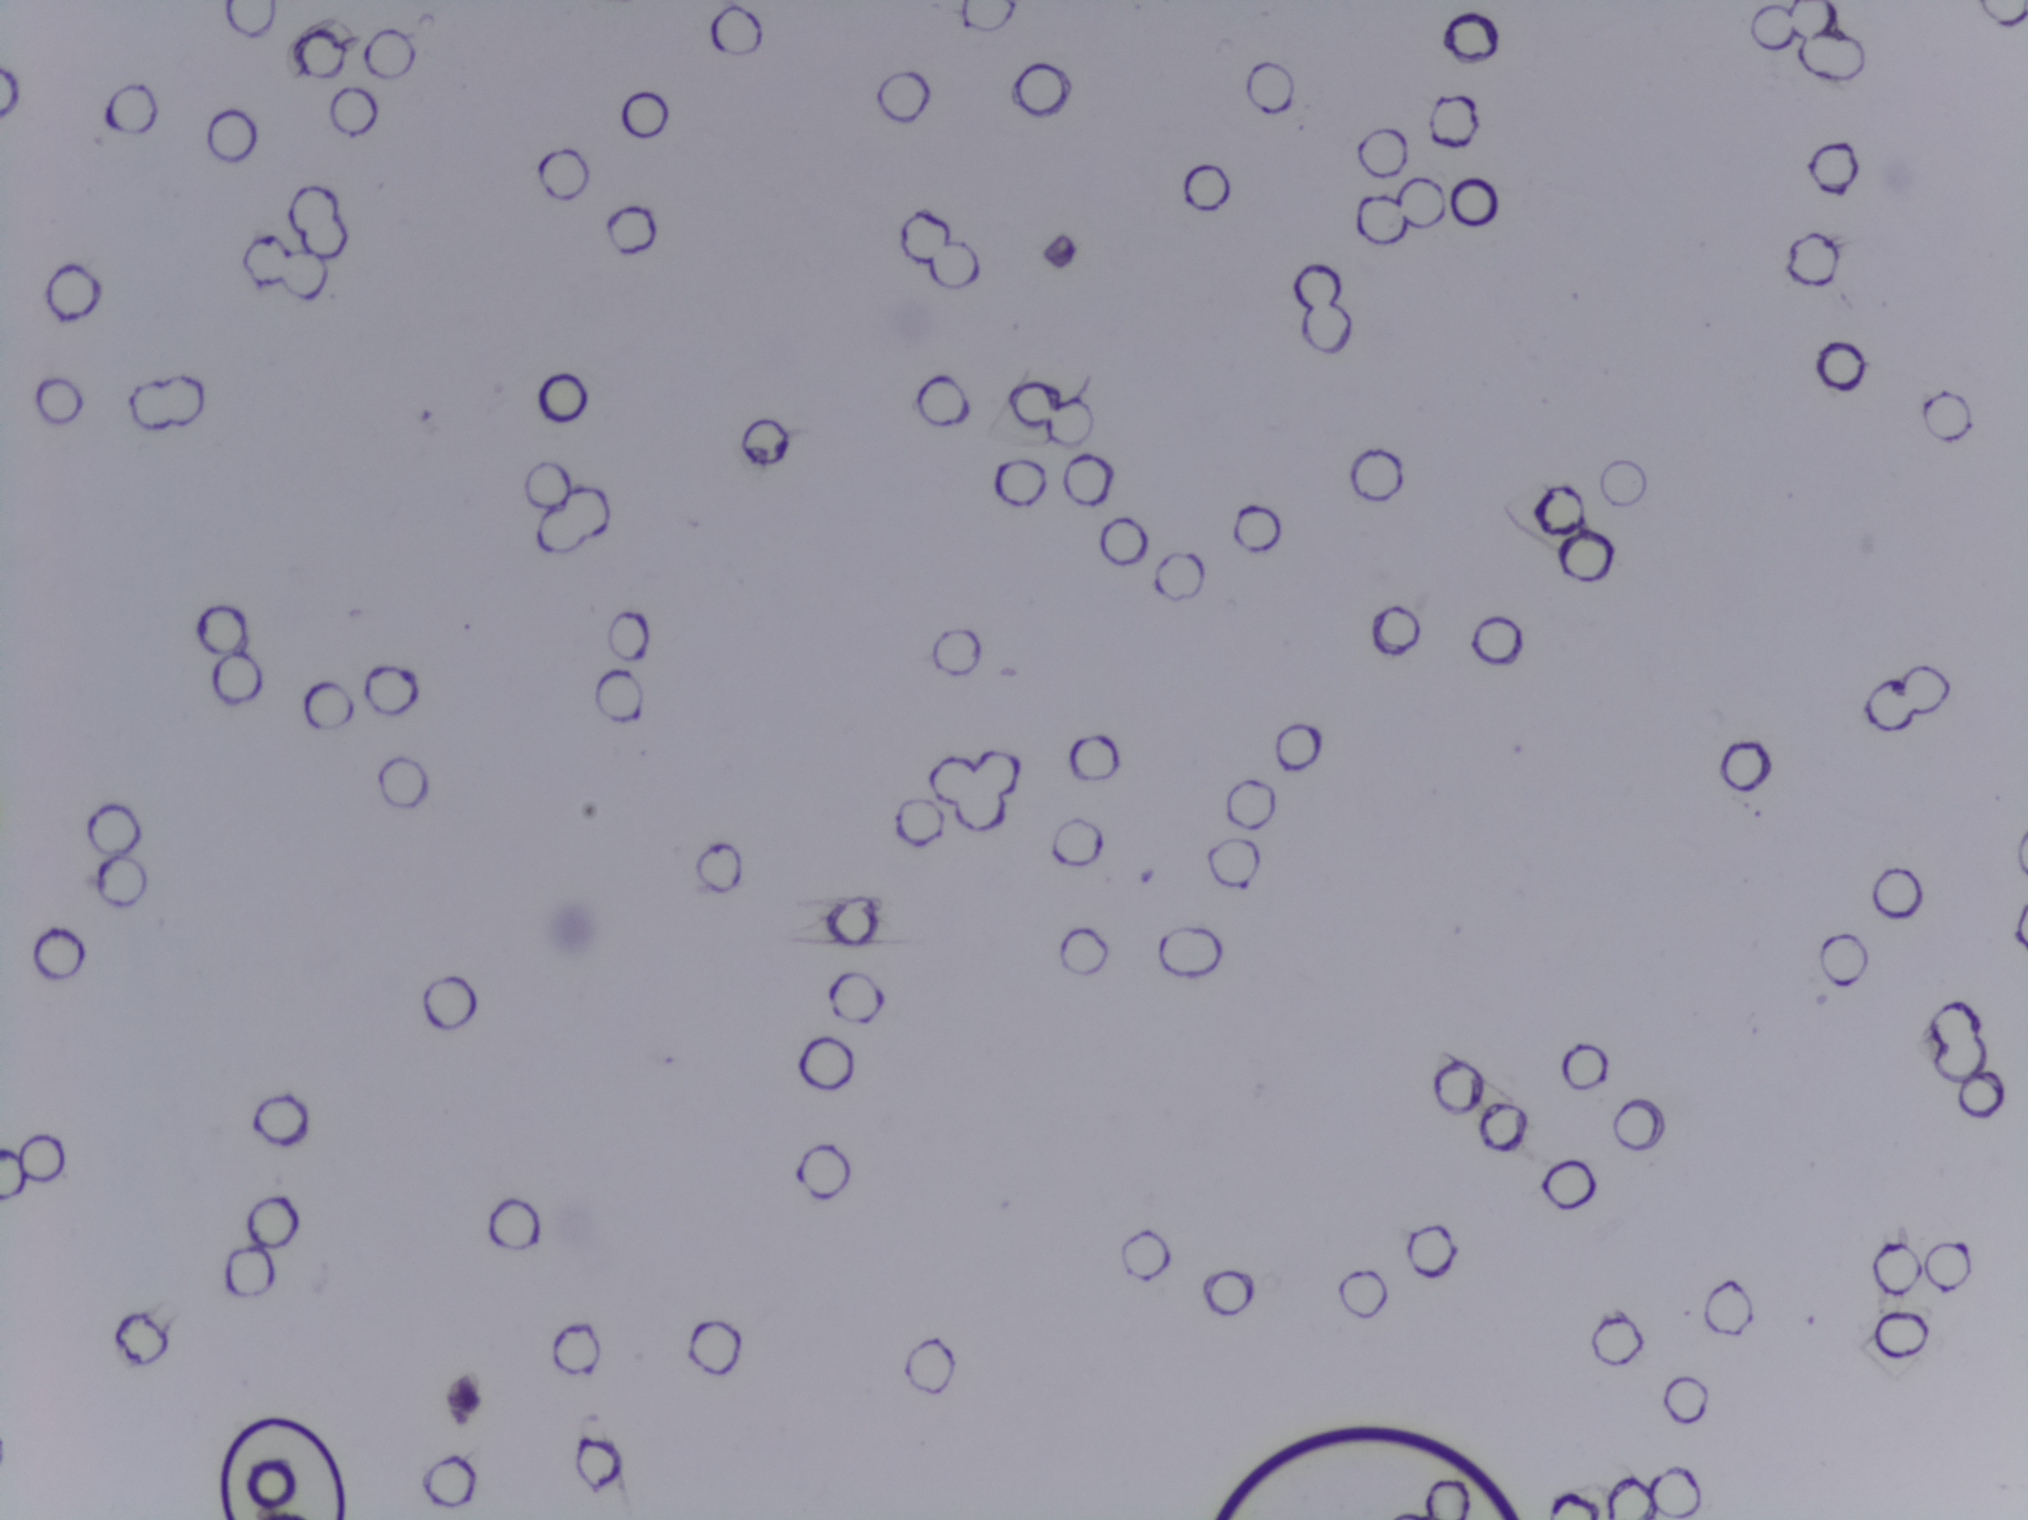
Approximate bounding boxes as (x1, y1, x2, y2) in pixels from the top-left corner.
No area of this image was outlined as a Schistosoma egg.
Photomicrograph of a urine filtration membrane, 4× objective. The image covers about 1.5 × 1.1 mm of the membrane.